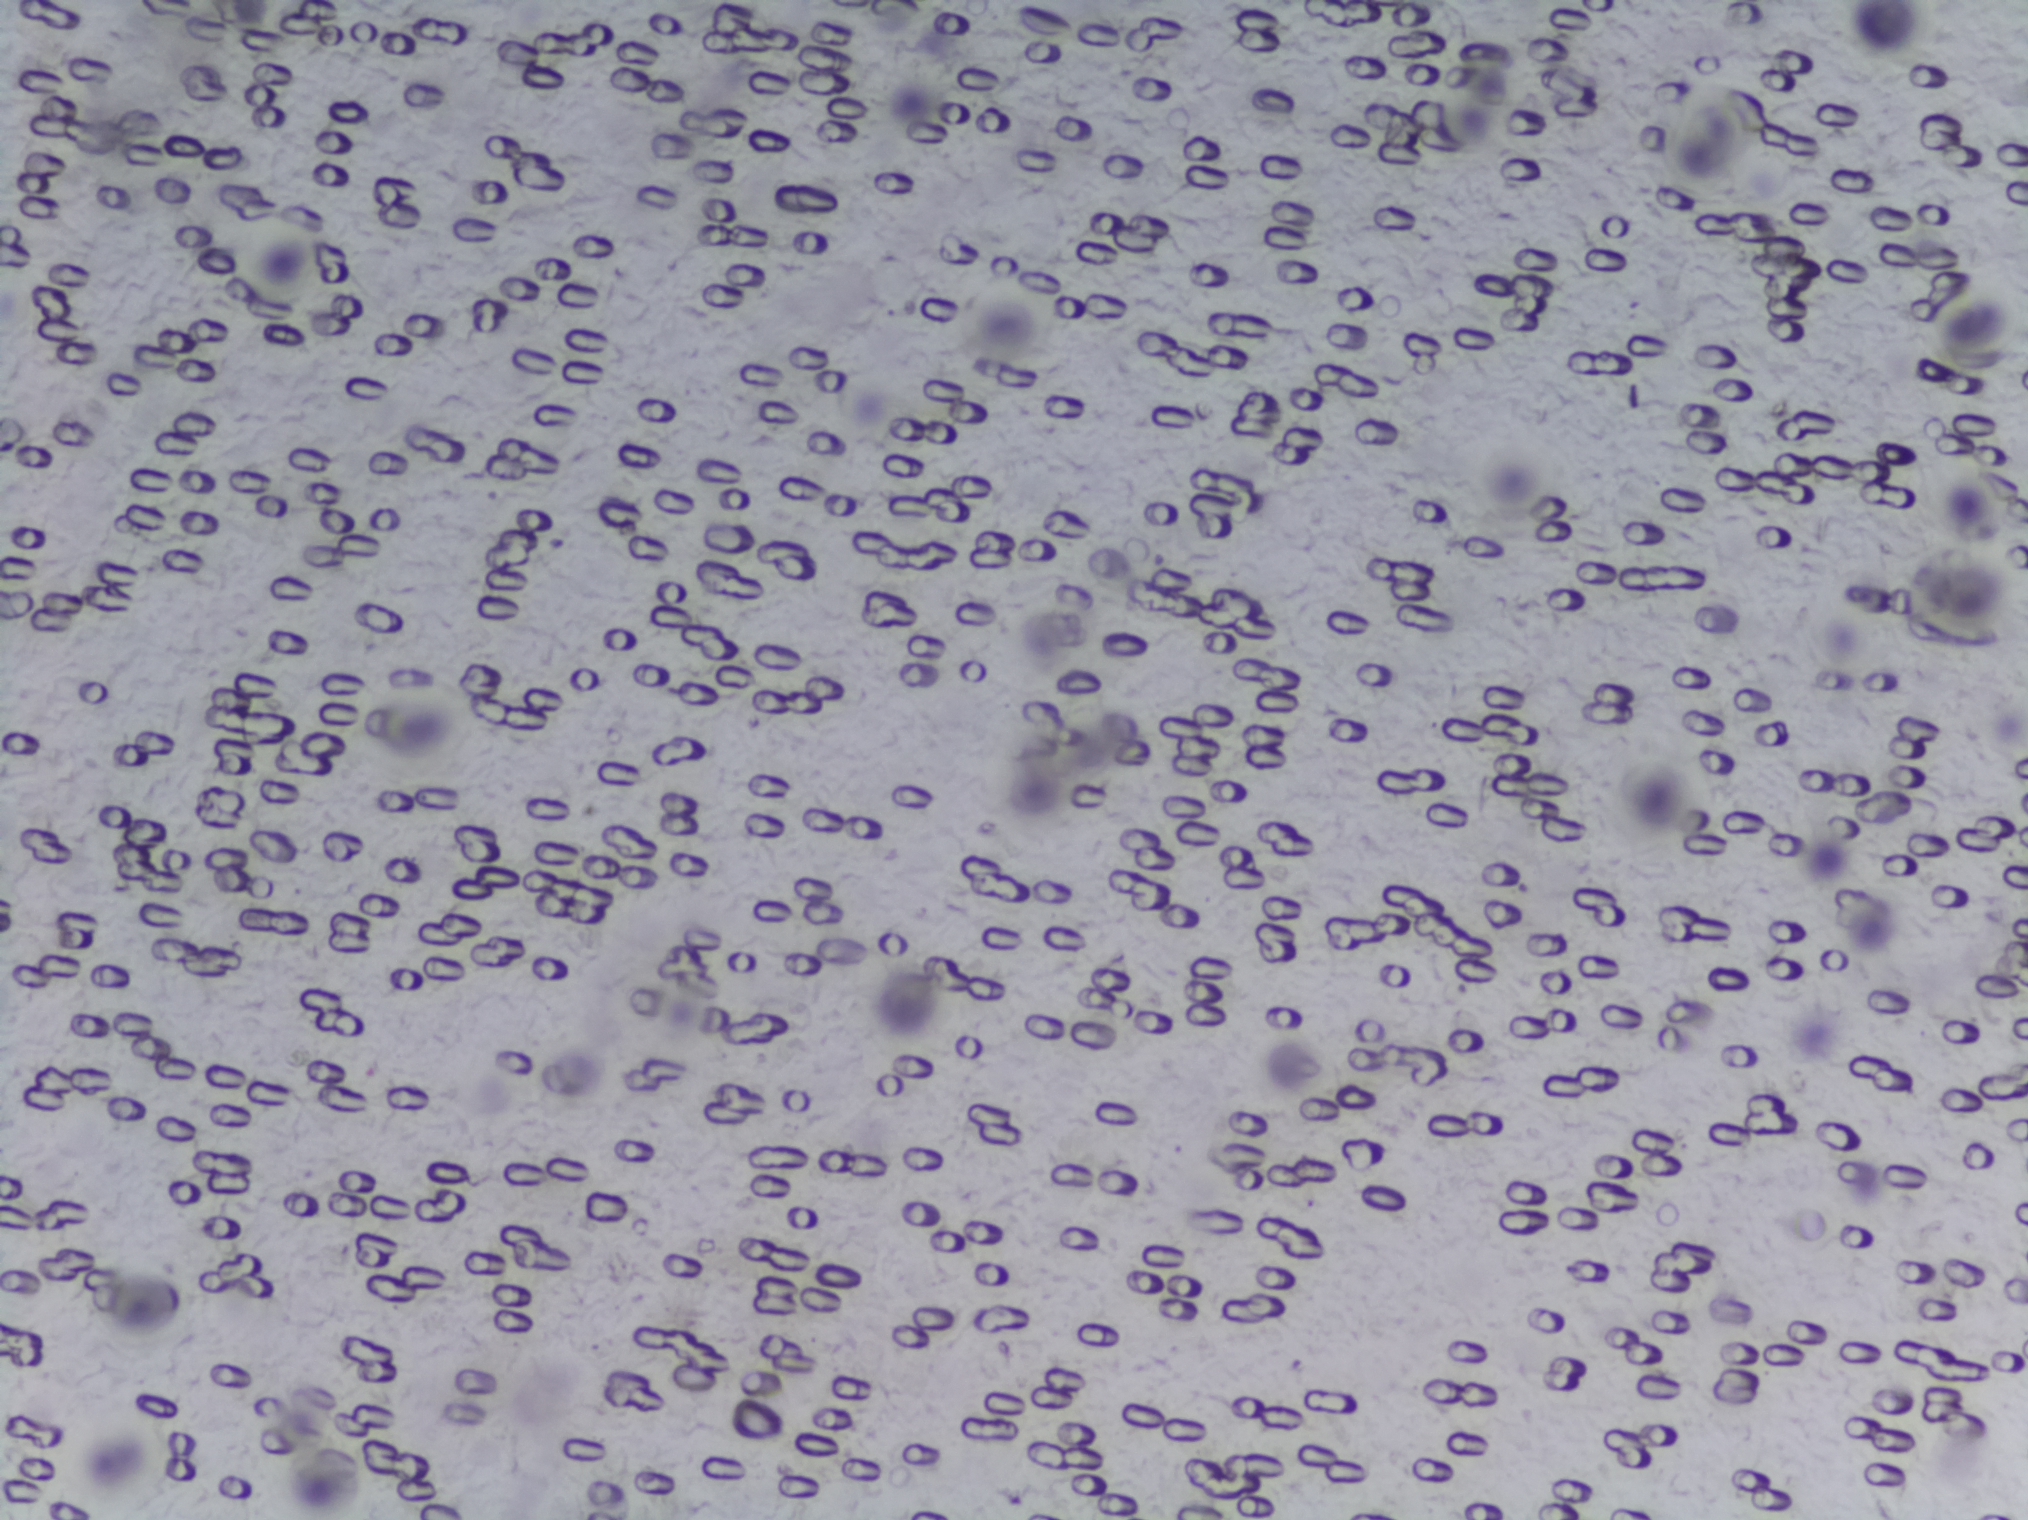
Photograph from an automated digital microscope: urine filter membrane, 4× objective. The field of view is about 1.5 mm × 1.1 mm.
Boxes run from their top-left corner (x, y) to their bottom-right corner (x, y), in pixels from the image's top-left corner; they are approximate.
No Schistosoma egg is outlined in this image's expert annotation.